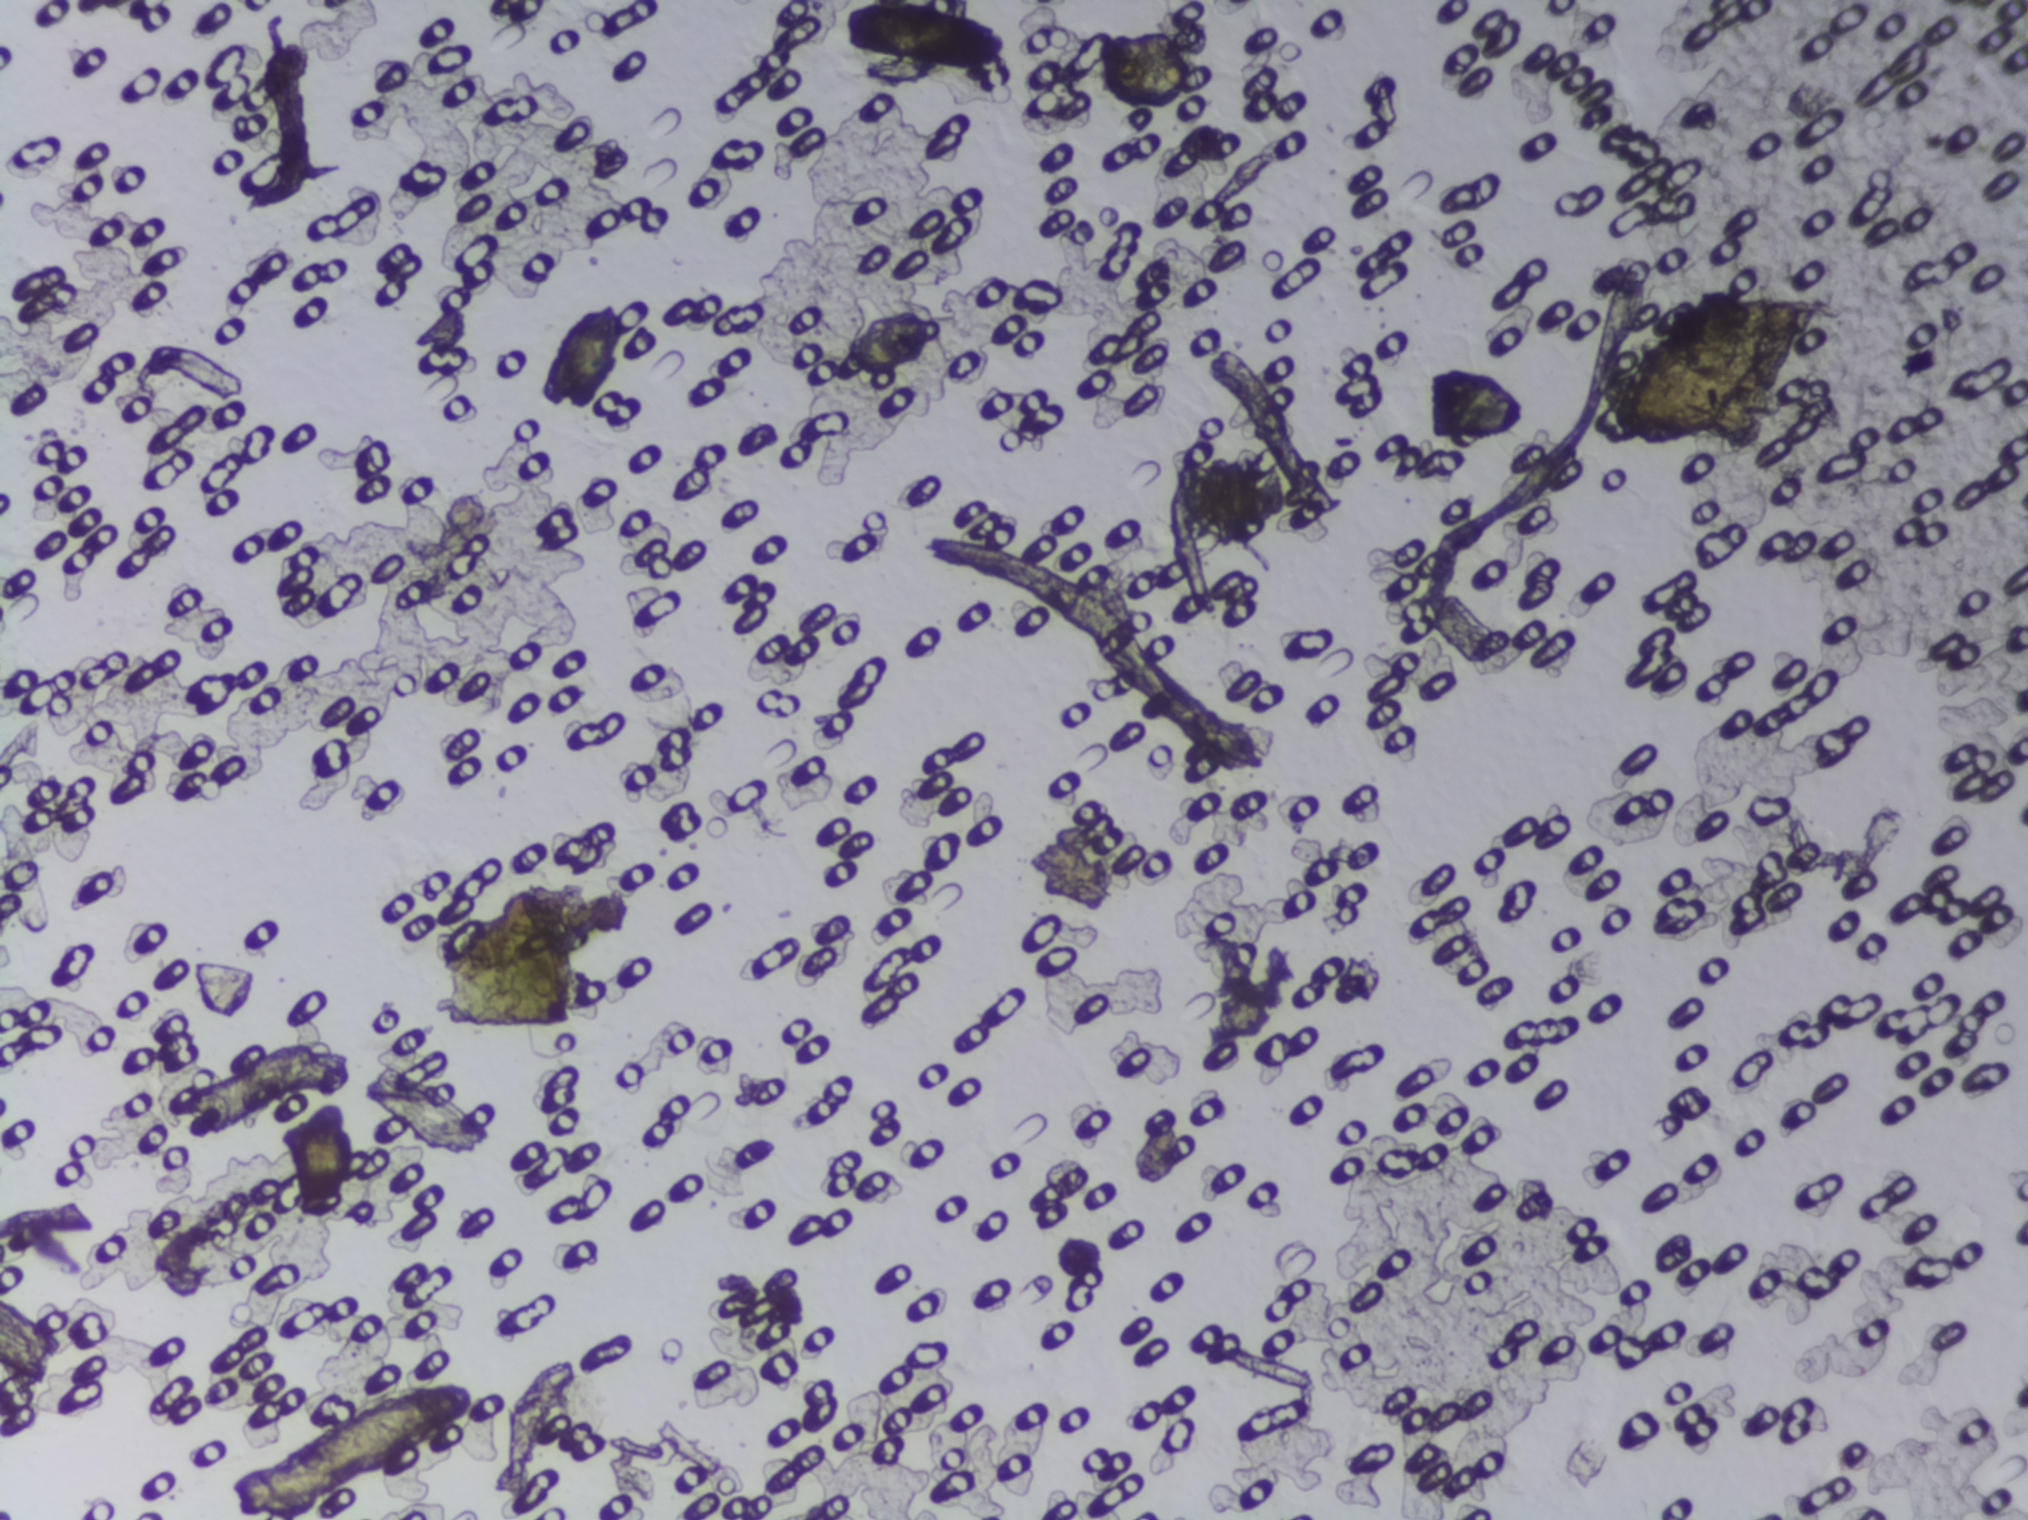
Urine filter membrane photographed through a 4× microscope objective. The field of view is about 1.5 mm × 1.1 mm.
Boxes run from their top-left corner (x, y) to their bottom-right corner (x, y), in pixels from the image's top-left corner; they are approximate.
Schistosoma eggs, outlined areas: (1598, 286) to (1833, 451). An outlined area can hold more than one egg.